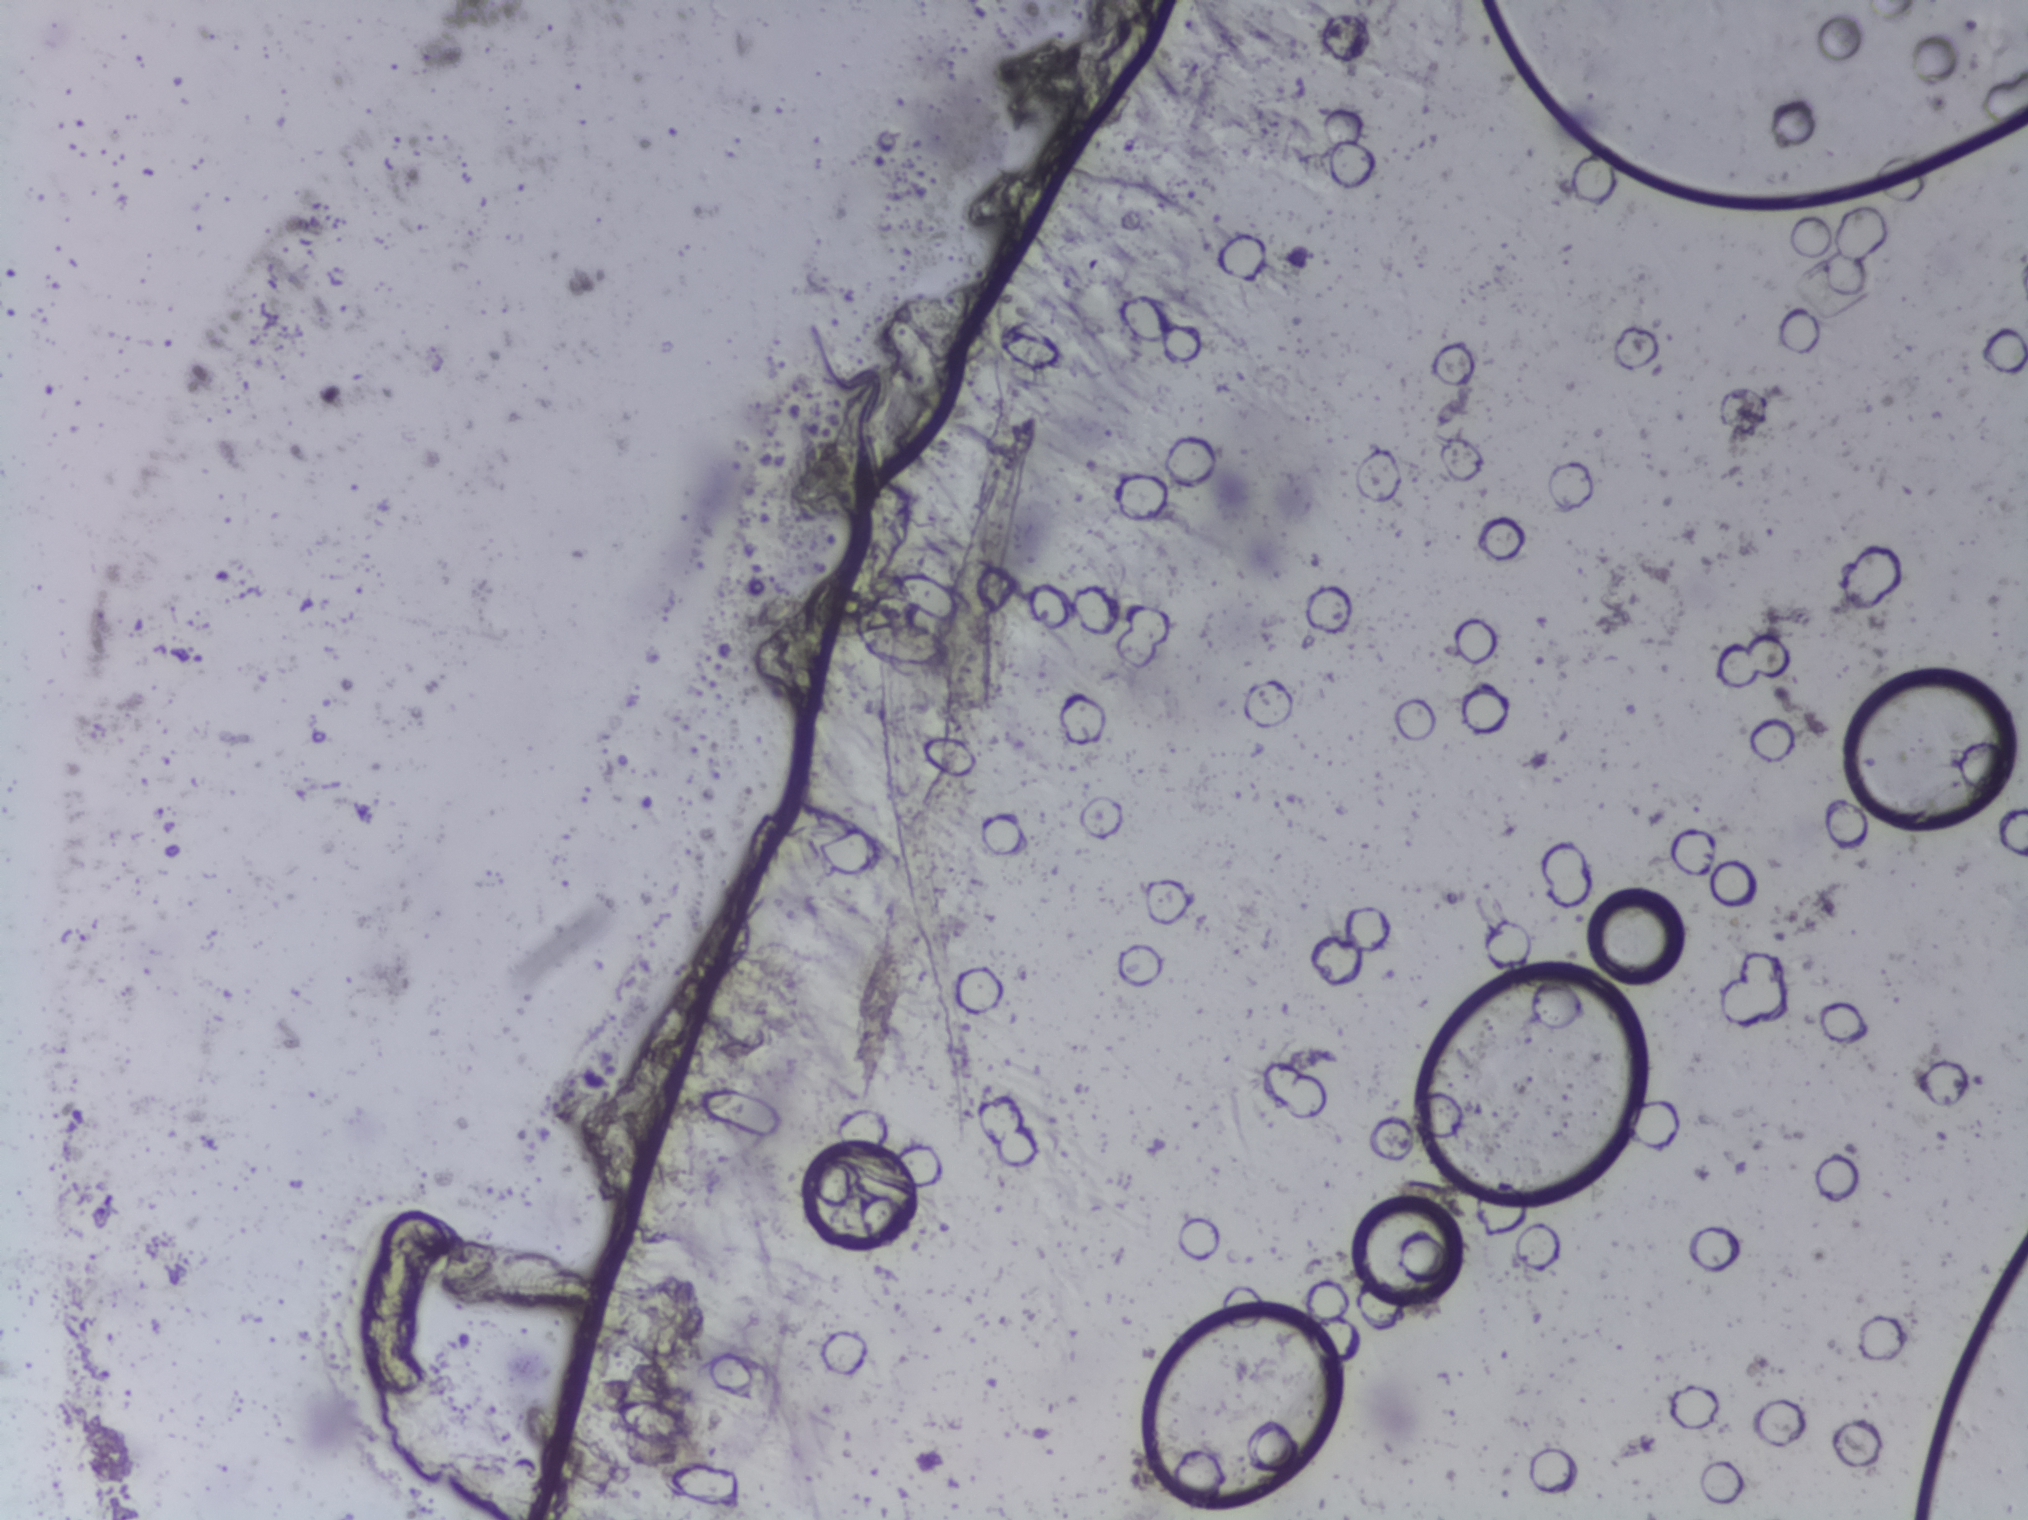
Photograph from an automated digital microscope: urine filter membrane, 4× objective. The field of view is about 1.5 mm × 1.1 mm.
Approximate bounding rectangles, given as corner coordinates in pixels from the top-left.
The expert annotation marks no Schistosoma egg in this field of view.